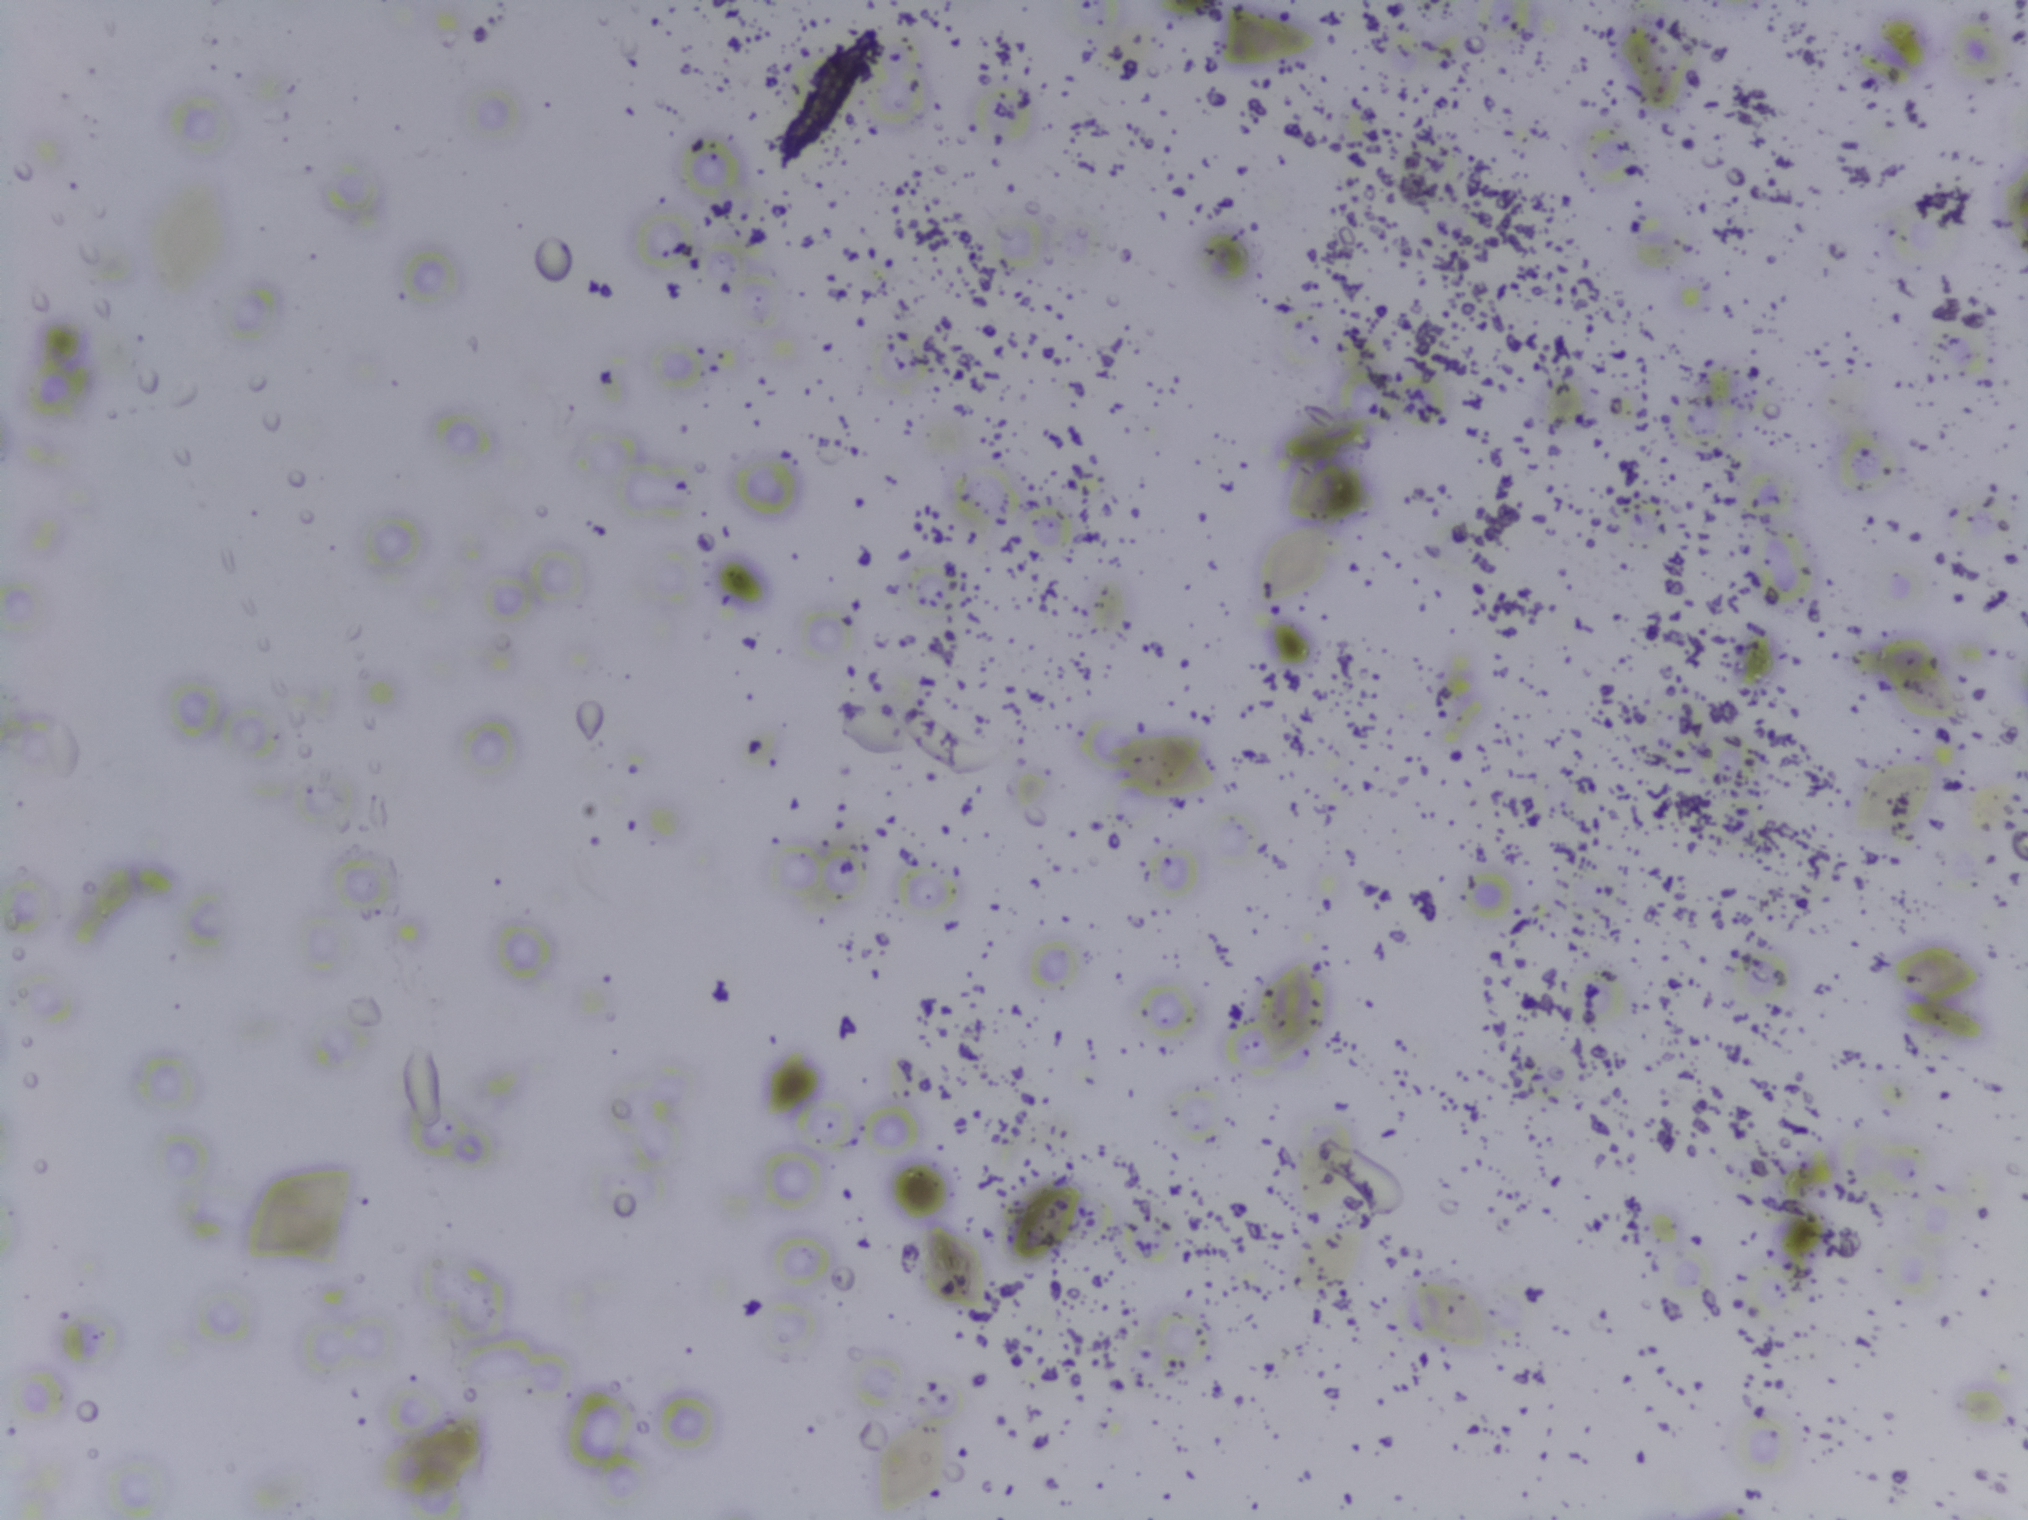
Urine filter membrane photographed through a 4× microscope objective.
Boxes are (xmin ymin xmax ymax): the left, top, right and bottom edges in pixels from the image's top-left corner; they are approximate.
No area of this image was outlined as a Schistosoma egg.